Urine filter membrane photographed through a 4× microscope objective.
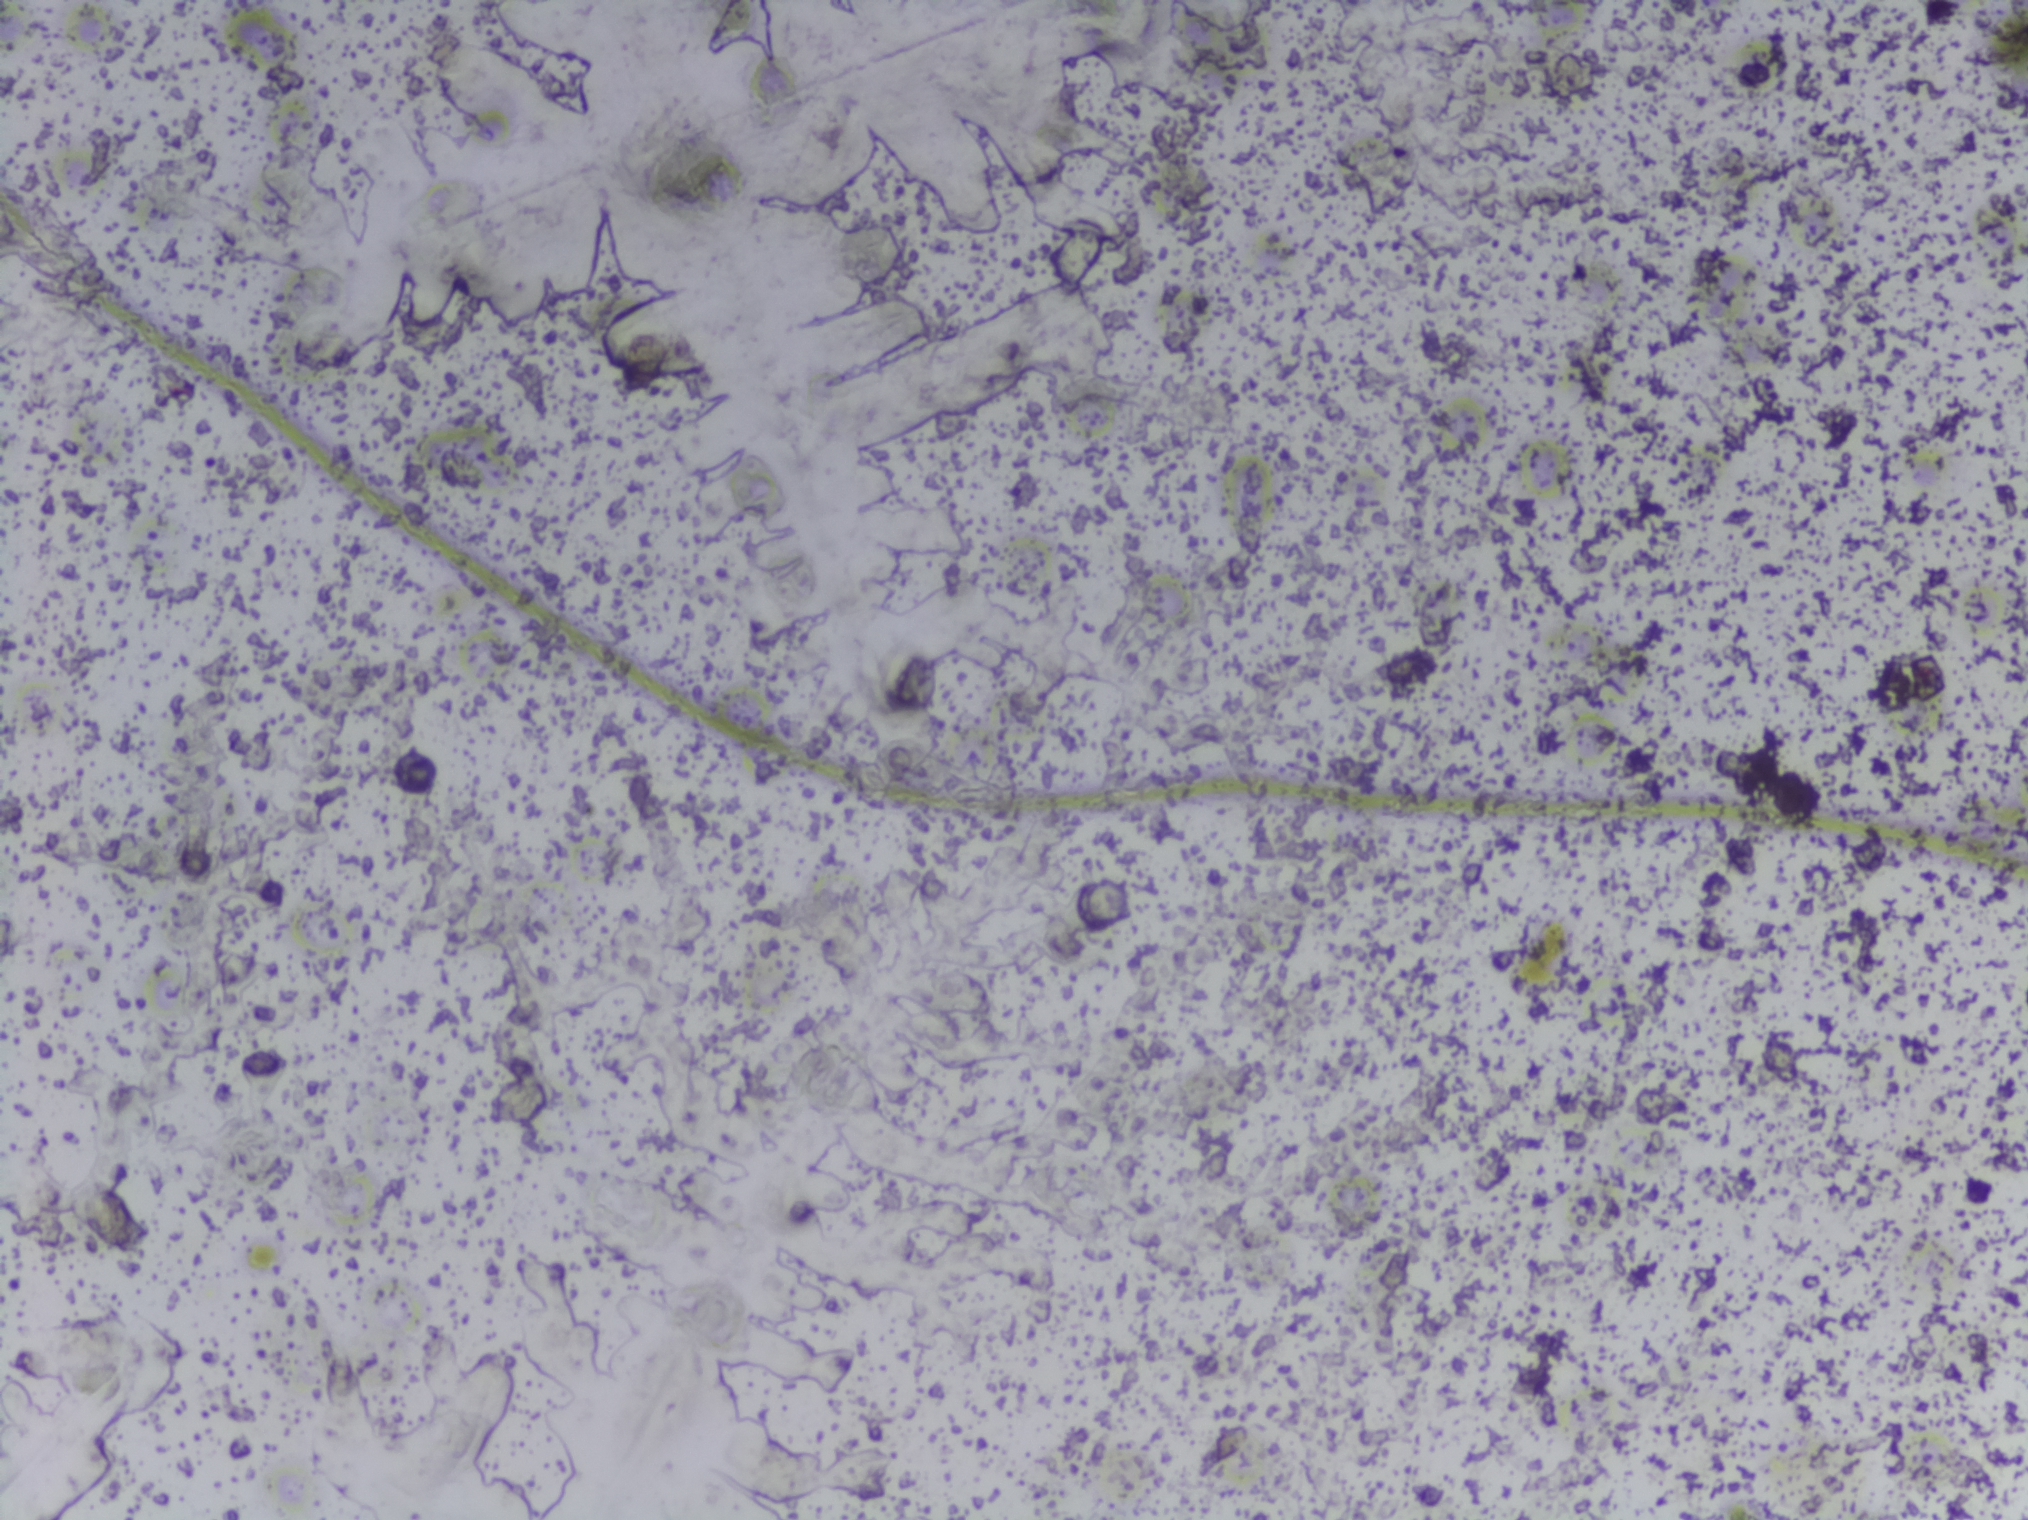
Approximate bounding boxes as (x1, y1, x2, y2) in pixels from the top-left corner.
No area of this image was outlined as a Schistosoma egg.